Urine filter membrane photographed through a 4× microscope objective. The image covers about 1.5 × 1.1 mm of the membrane.
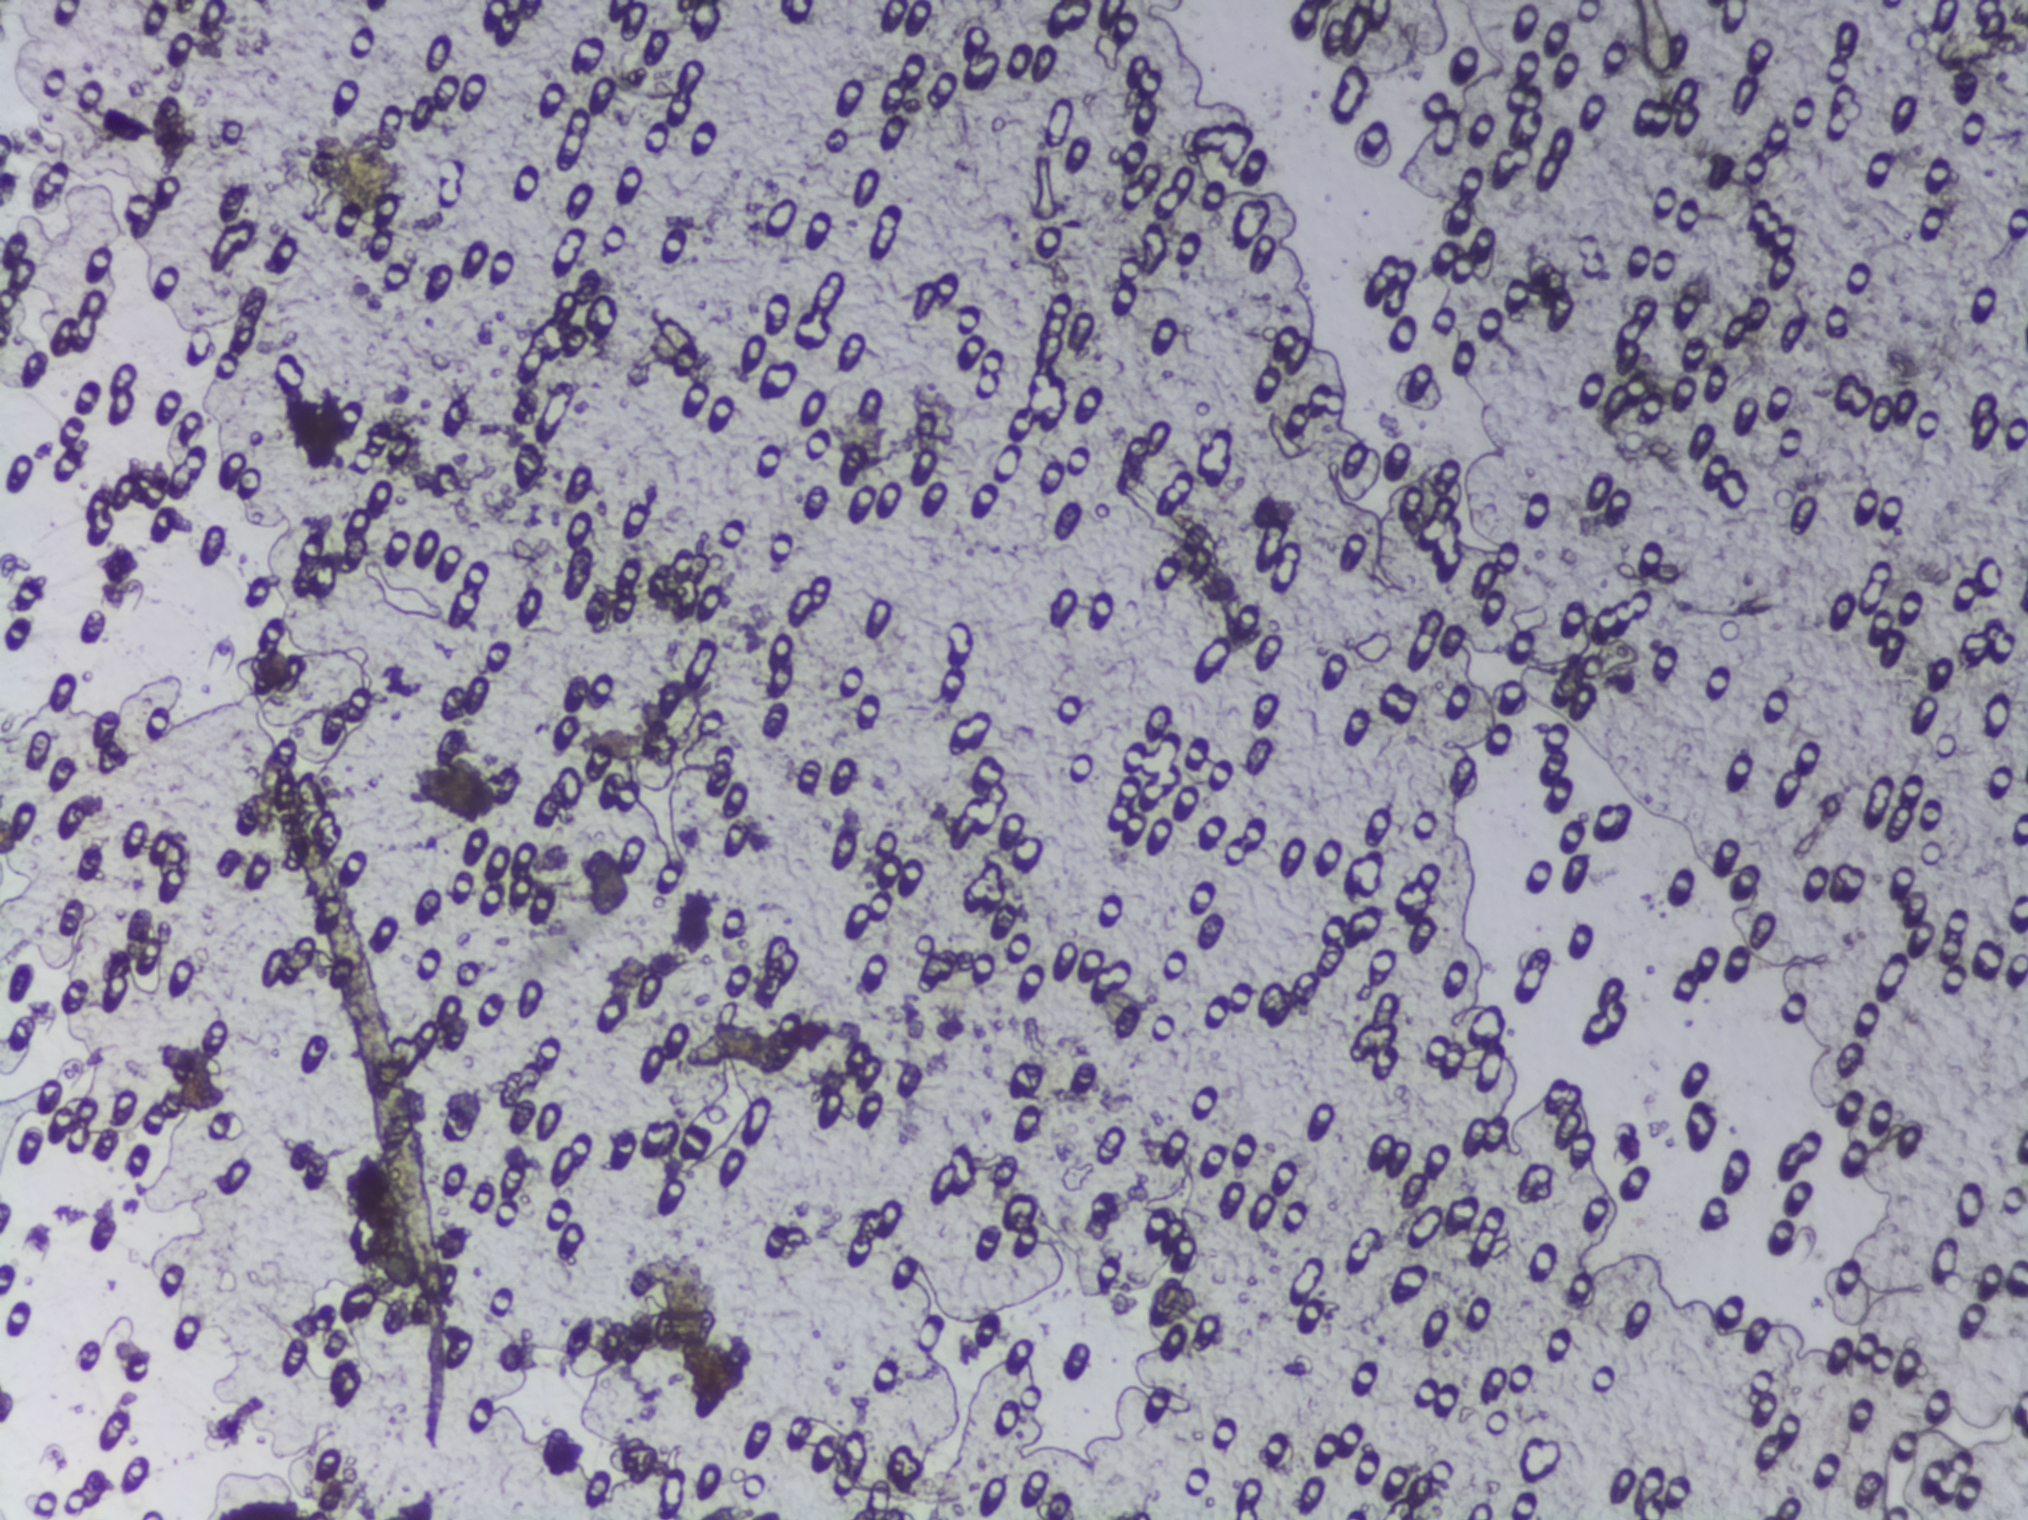
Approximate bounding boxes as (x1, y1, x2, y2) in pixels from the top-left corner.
The expert annotation marks no Schistosoma egg in this field of view.